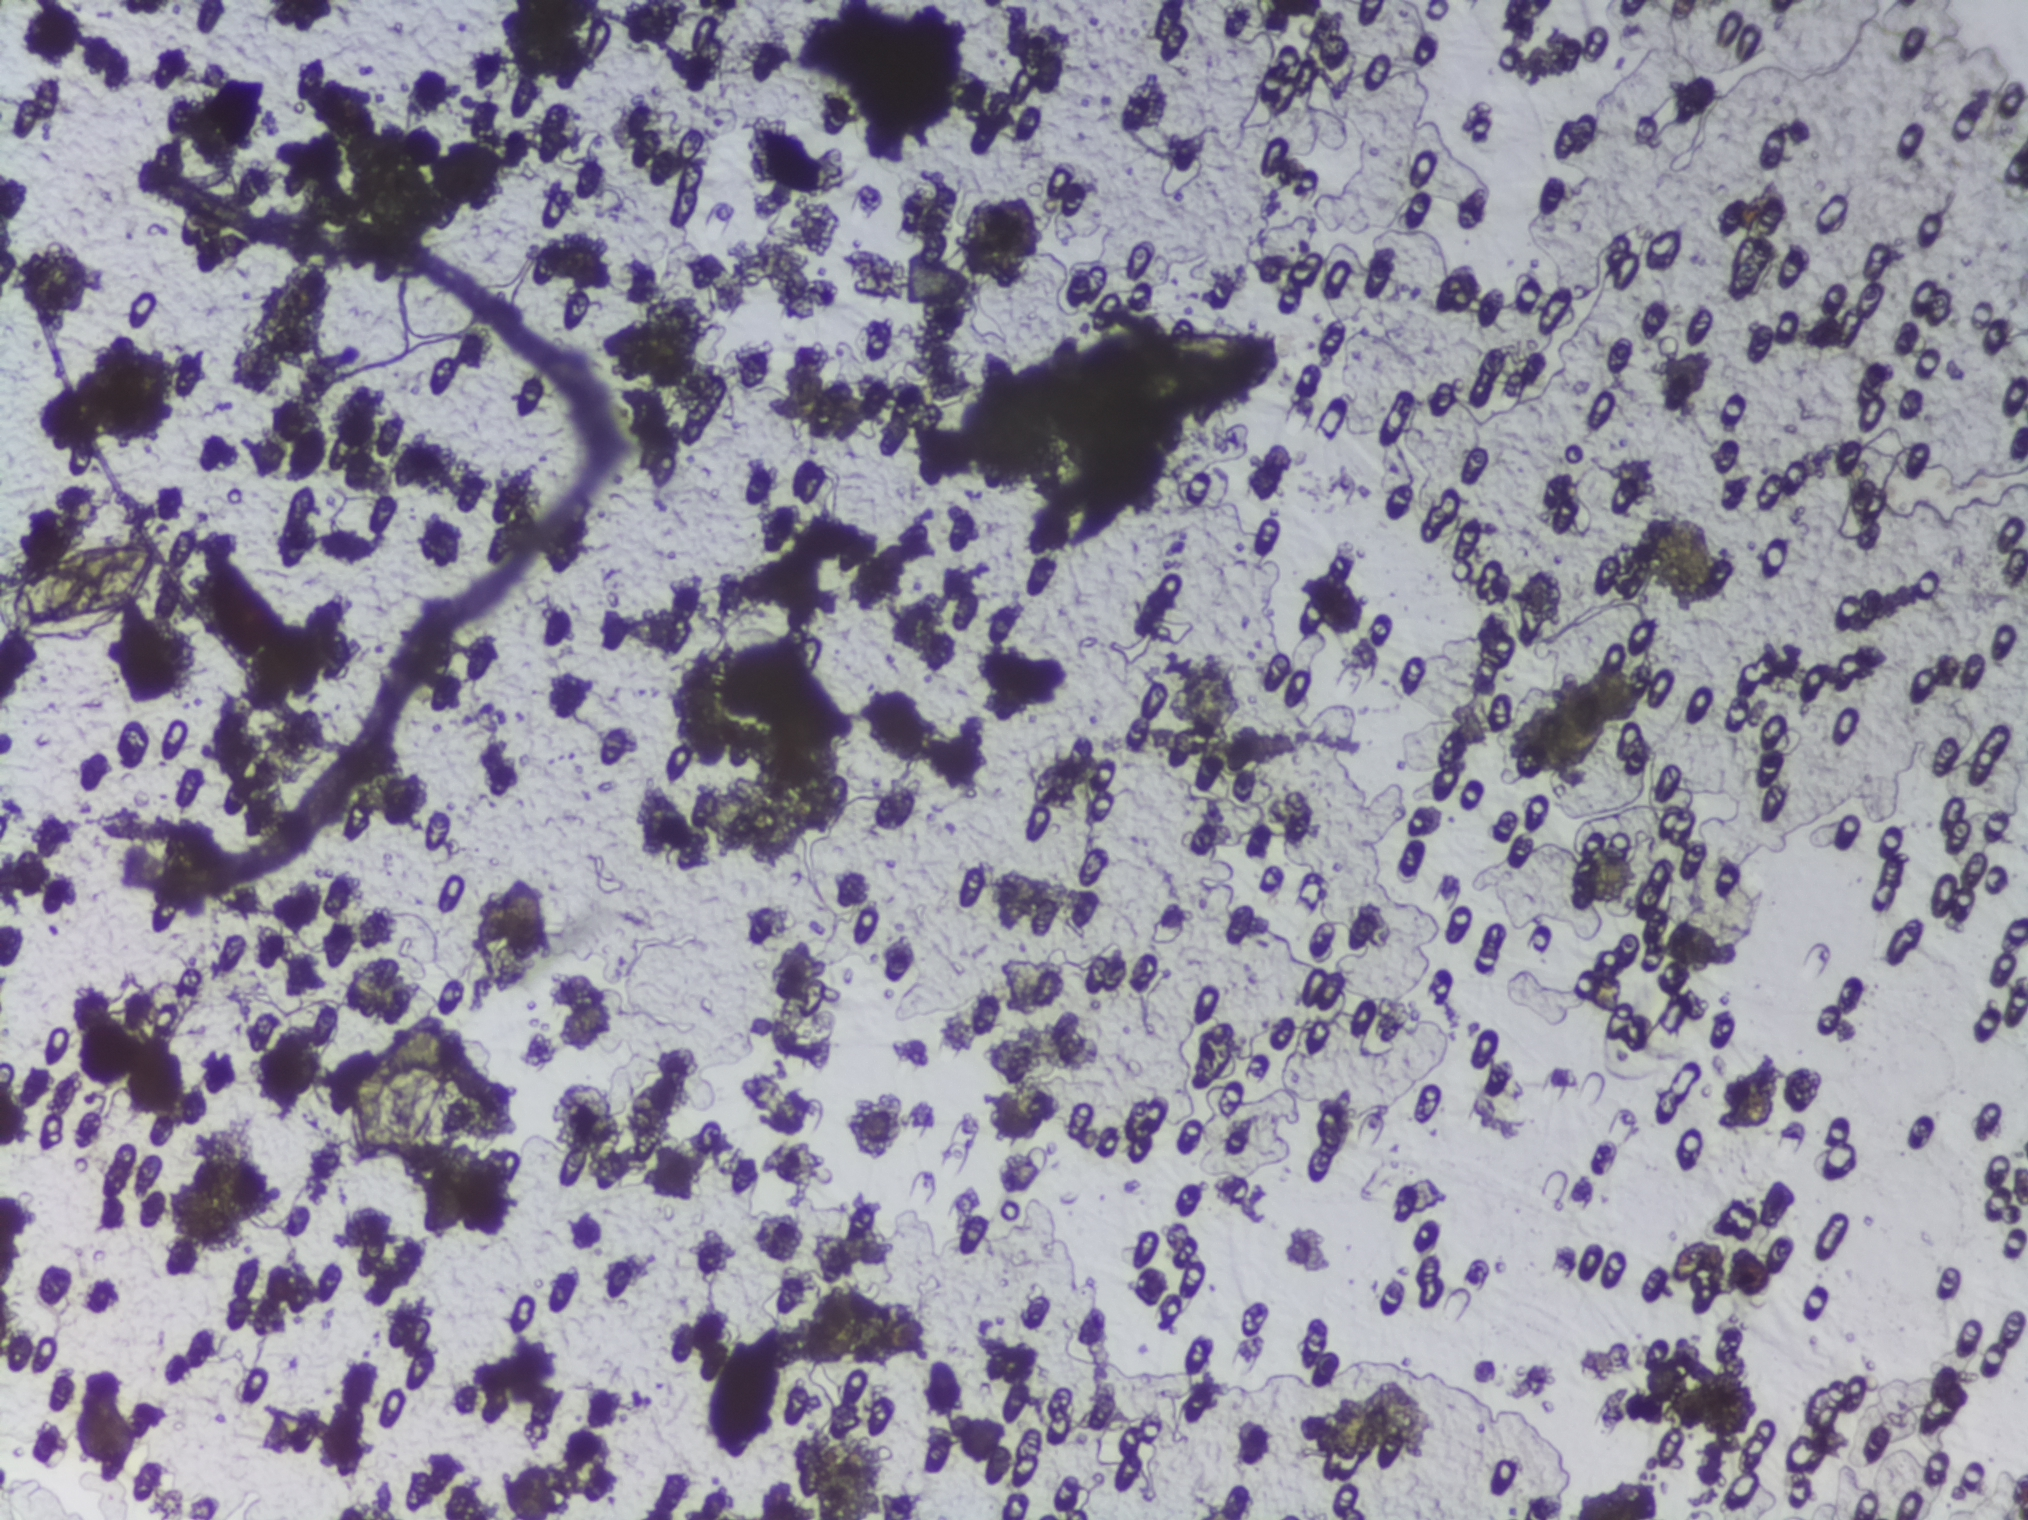
Photomicrograph of a urine filtration membrane, 4× objective.
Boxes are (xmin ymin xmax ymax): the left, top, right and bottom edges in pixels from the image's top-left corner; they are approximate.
Schistosoma eggs are outlined in three areas of this image, listed from left to right: (xmin=0 ymin=534 xmax=165 ymax=638) (reaching the left edge of the frame); (xmin=346 ymin=1010 xmax=454 ymax=1168); (xmin=704 ymin=1316 xmax=787 ymax=1467). The marked pixels themselves, not the boxes around them, cover about 1.1% of the image. A single outlined area may contain several eggs.